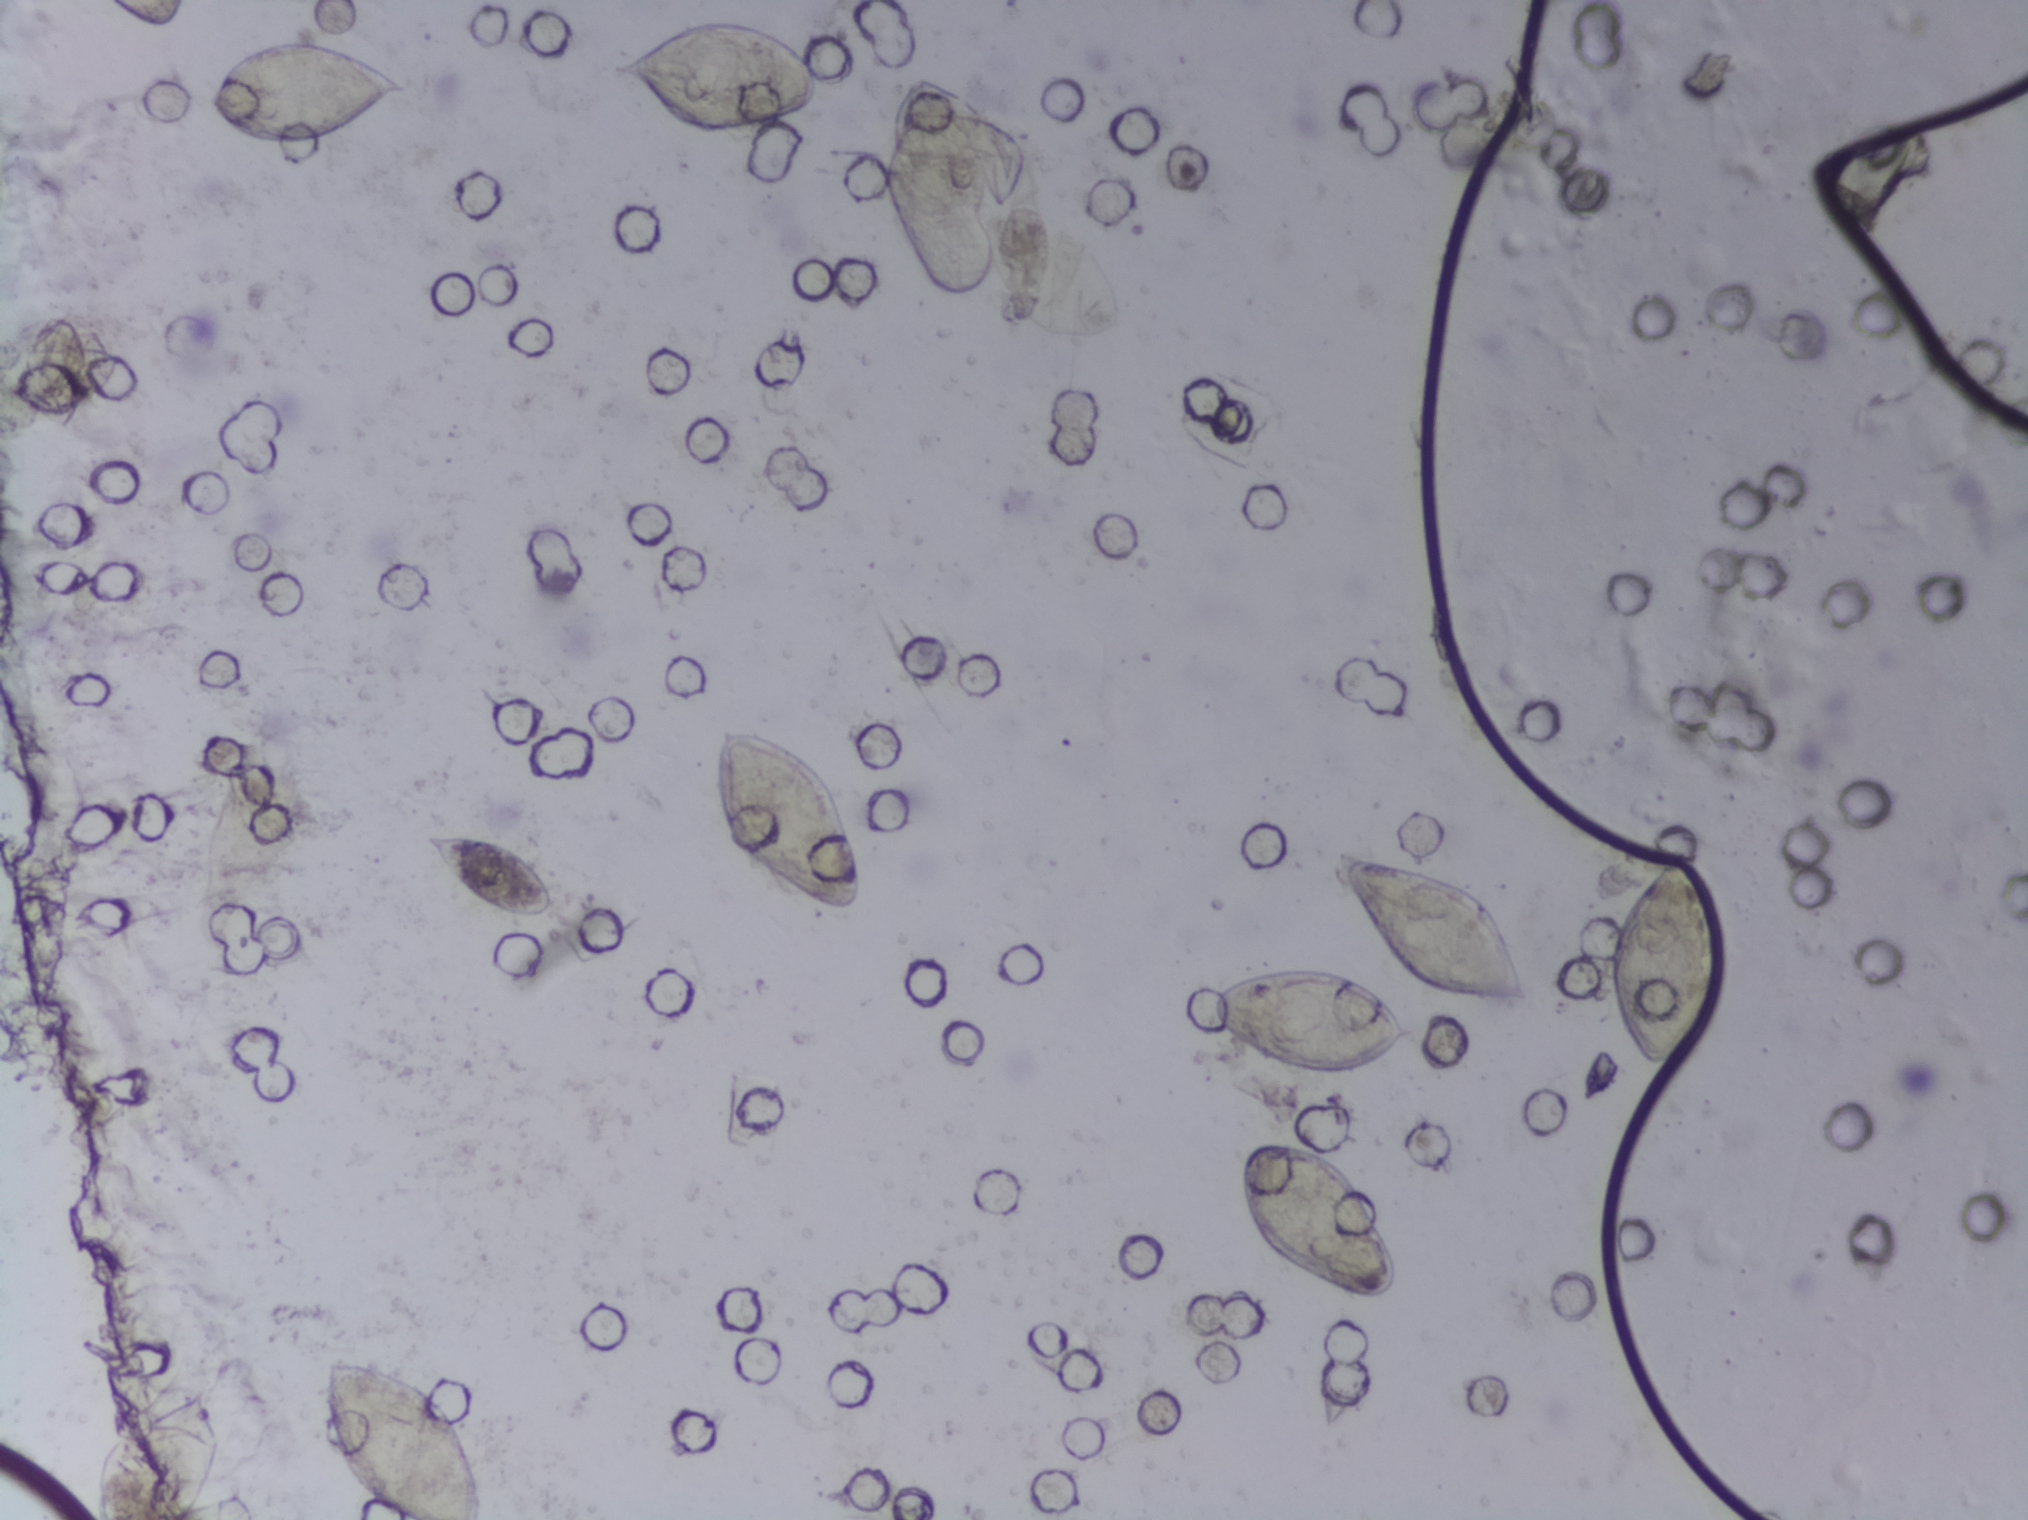
Photograph from an automated digital microscope: urine filter membrane, 4× objective.
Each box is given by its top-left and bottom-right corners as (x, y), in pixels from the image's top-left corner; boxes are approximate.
Schistosoma eggs are outlined in 11 areas of this image, listed from left to right: top-left (88, 1382), bottom-right (215, 1519) (reaching the bottom edge of the frame); top-left (205, 39), bottom-right (411, 150); top-left (319, 1354), bottom-right (485, 1519) (reaching the bottom edge of the frame); top-left (422, 830), bottom-right (555, 923); top-left (606, 17), bottom-right (823, 140); top-left (705, 728), bottom-right (870, 919); top-left (874, 71), bottom-right (1125, 344); top-left (1208, 962), bottom-right (1423, 1077); top-left (1240, 1138), bottom-right (1399, 1309); top-left (1333, 846), bottom-right (1529, 1005); top-left (1602, 856), bottom-right (1731, 1079). An outlined area can hold more than one egg. Any one outlined egg may, rarely, be S. mansoni rather than S. haematobium.